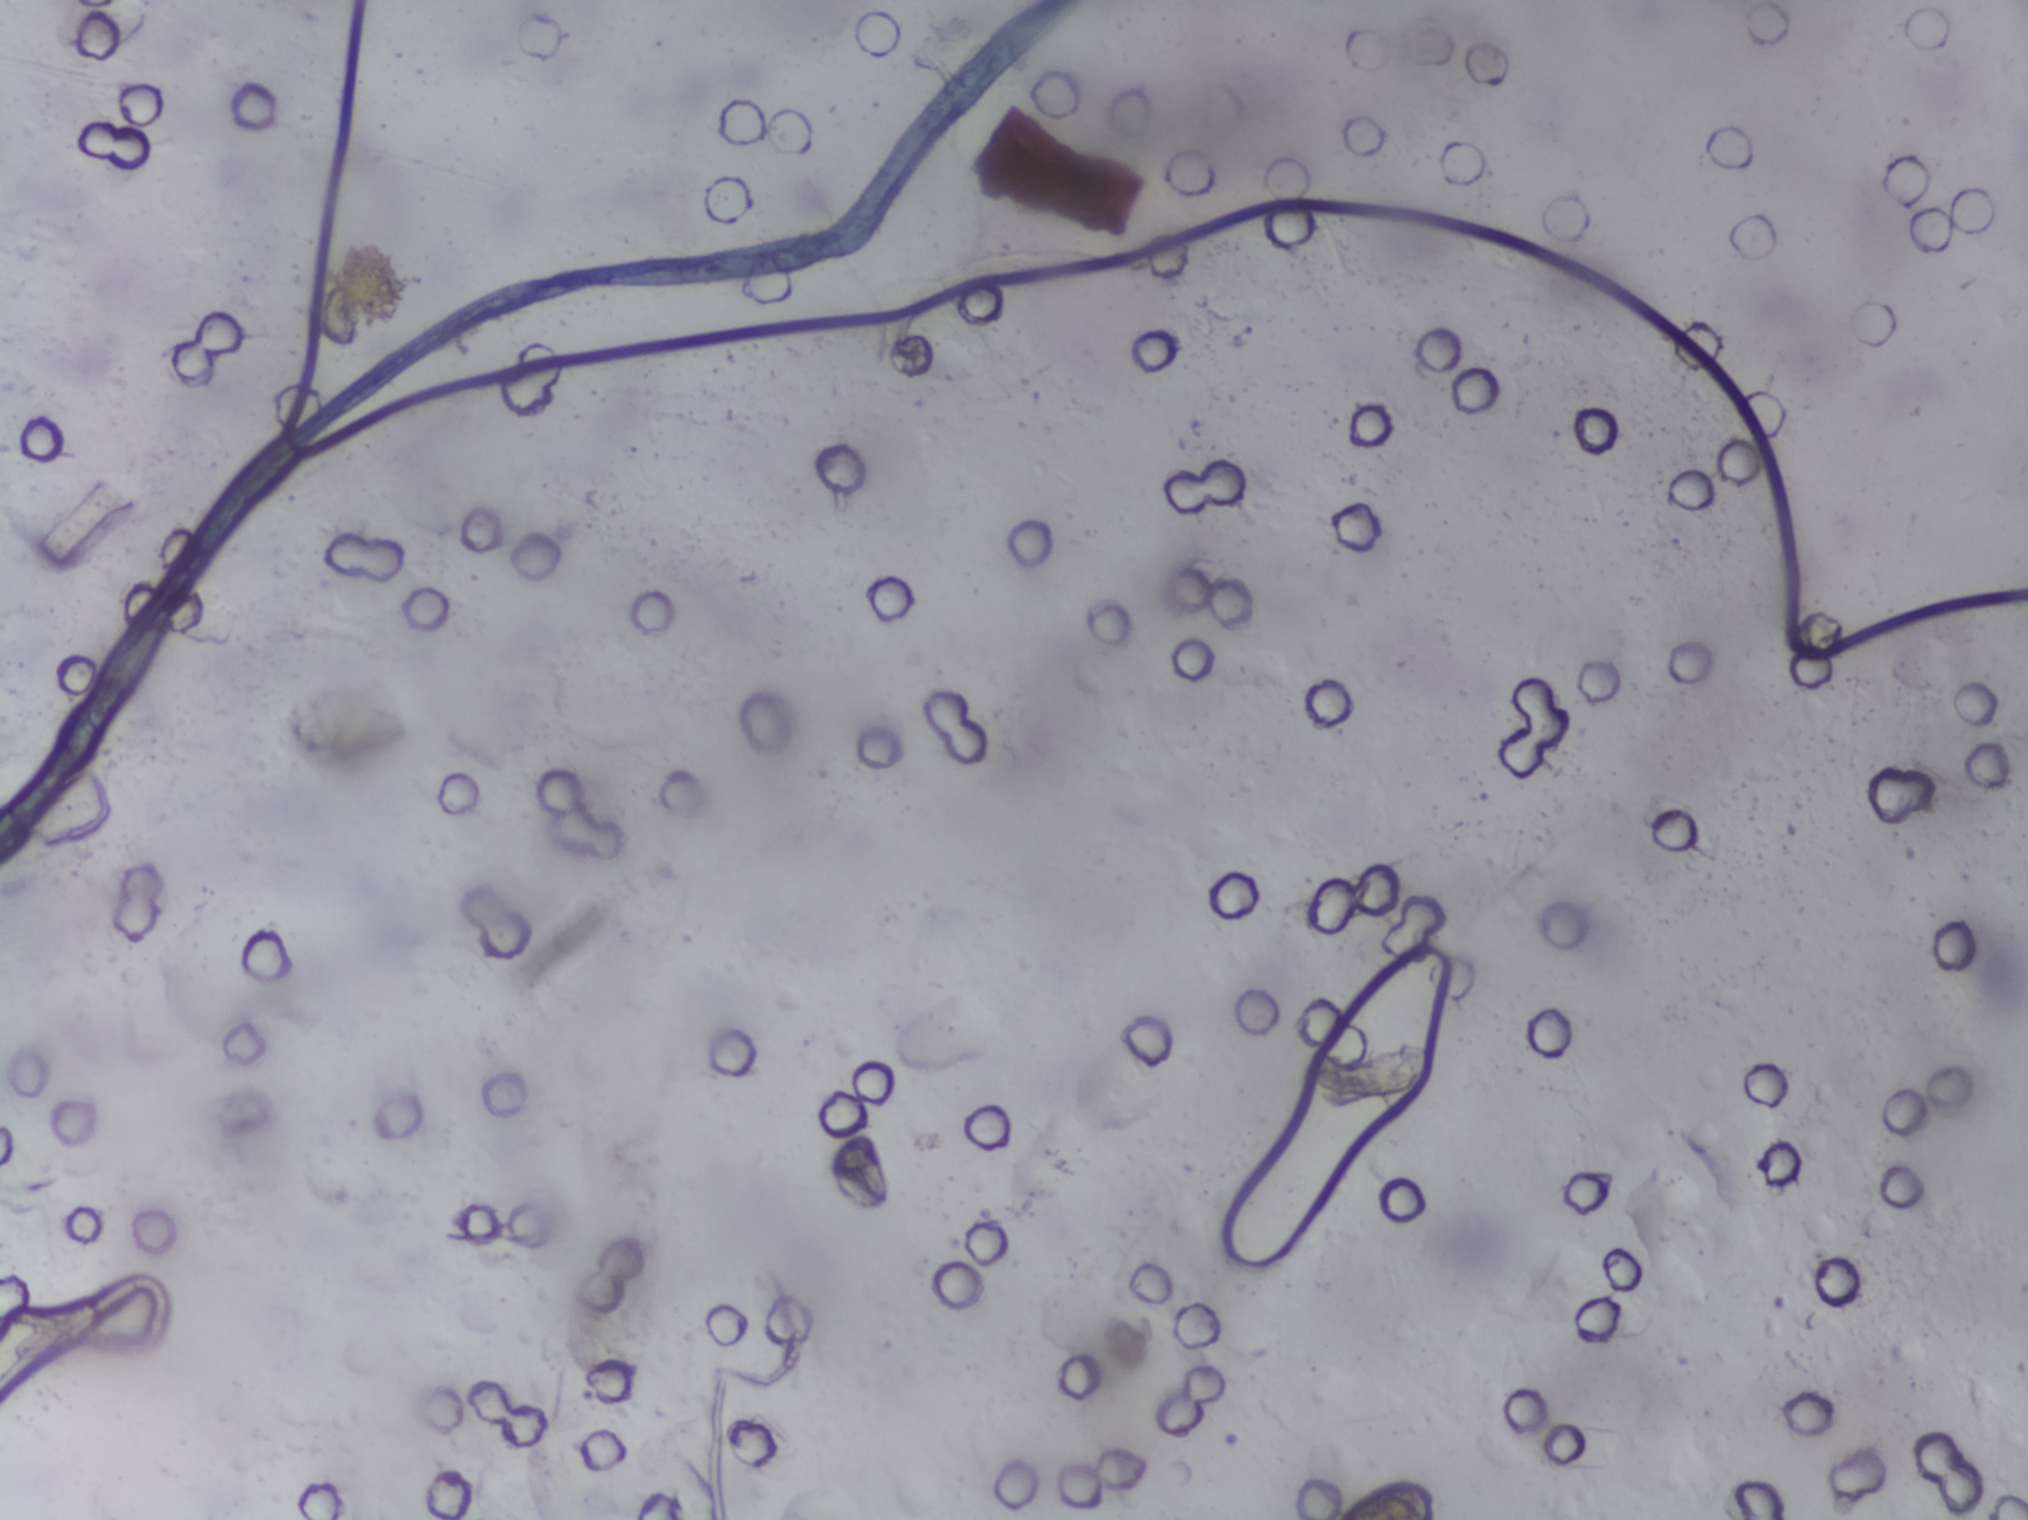
Urine filtration membrane under a 4× objective, photographed by an automated digital microscope.
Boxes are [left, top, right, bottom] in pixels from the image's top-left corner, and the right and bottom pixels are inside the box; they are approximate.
Schistosoma eggs: none outlined.